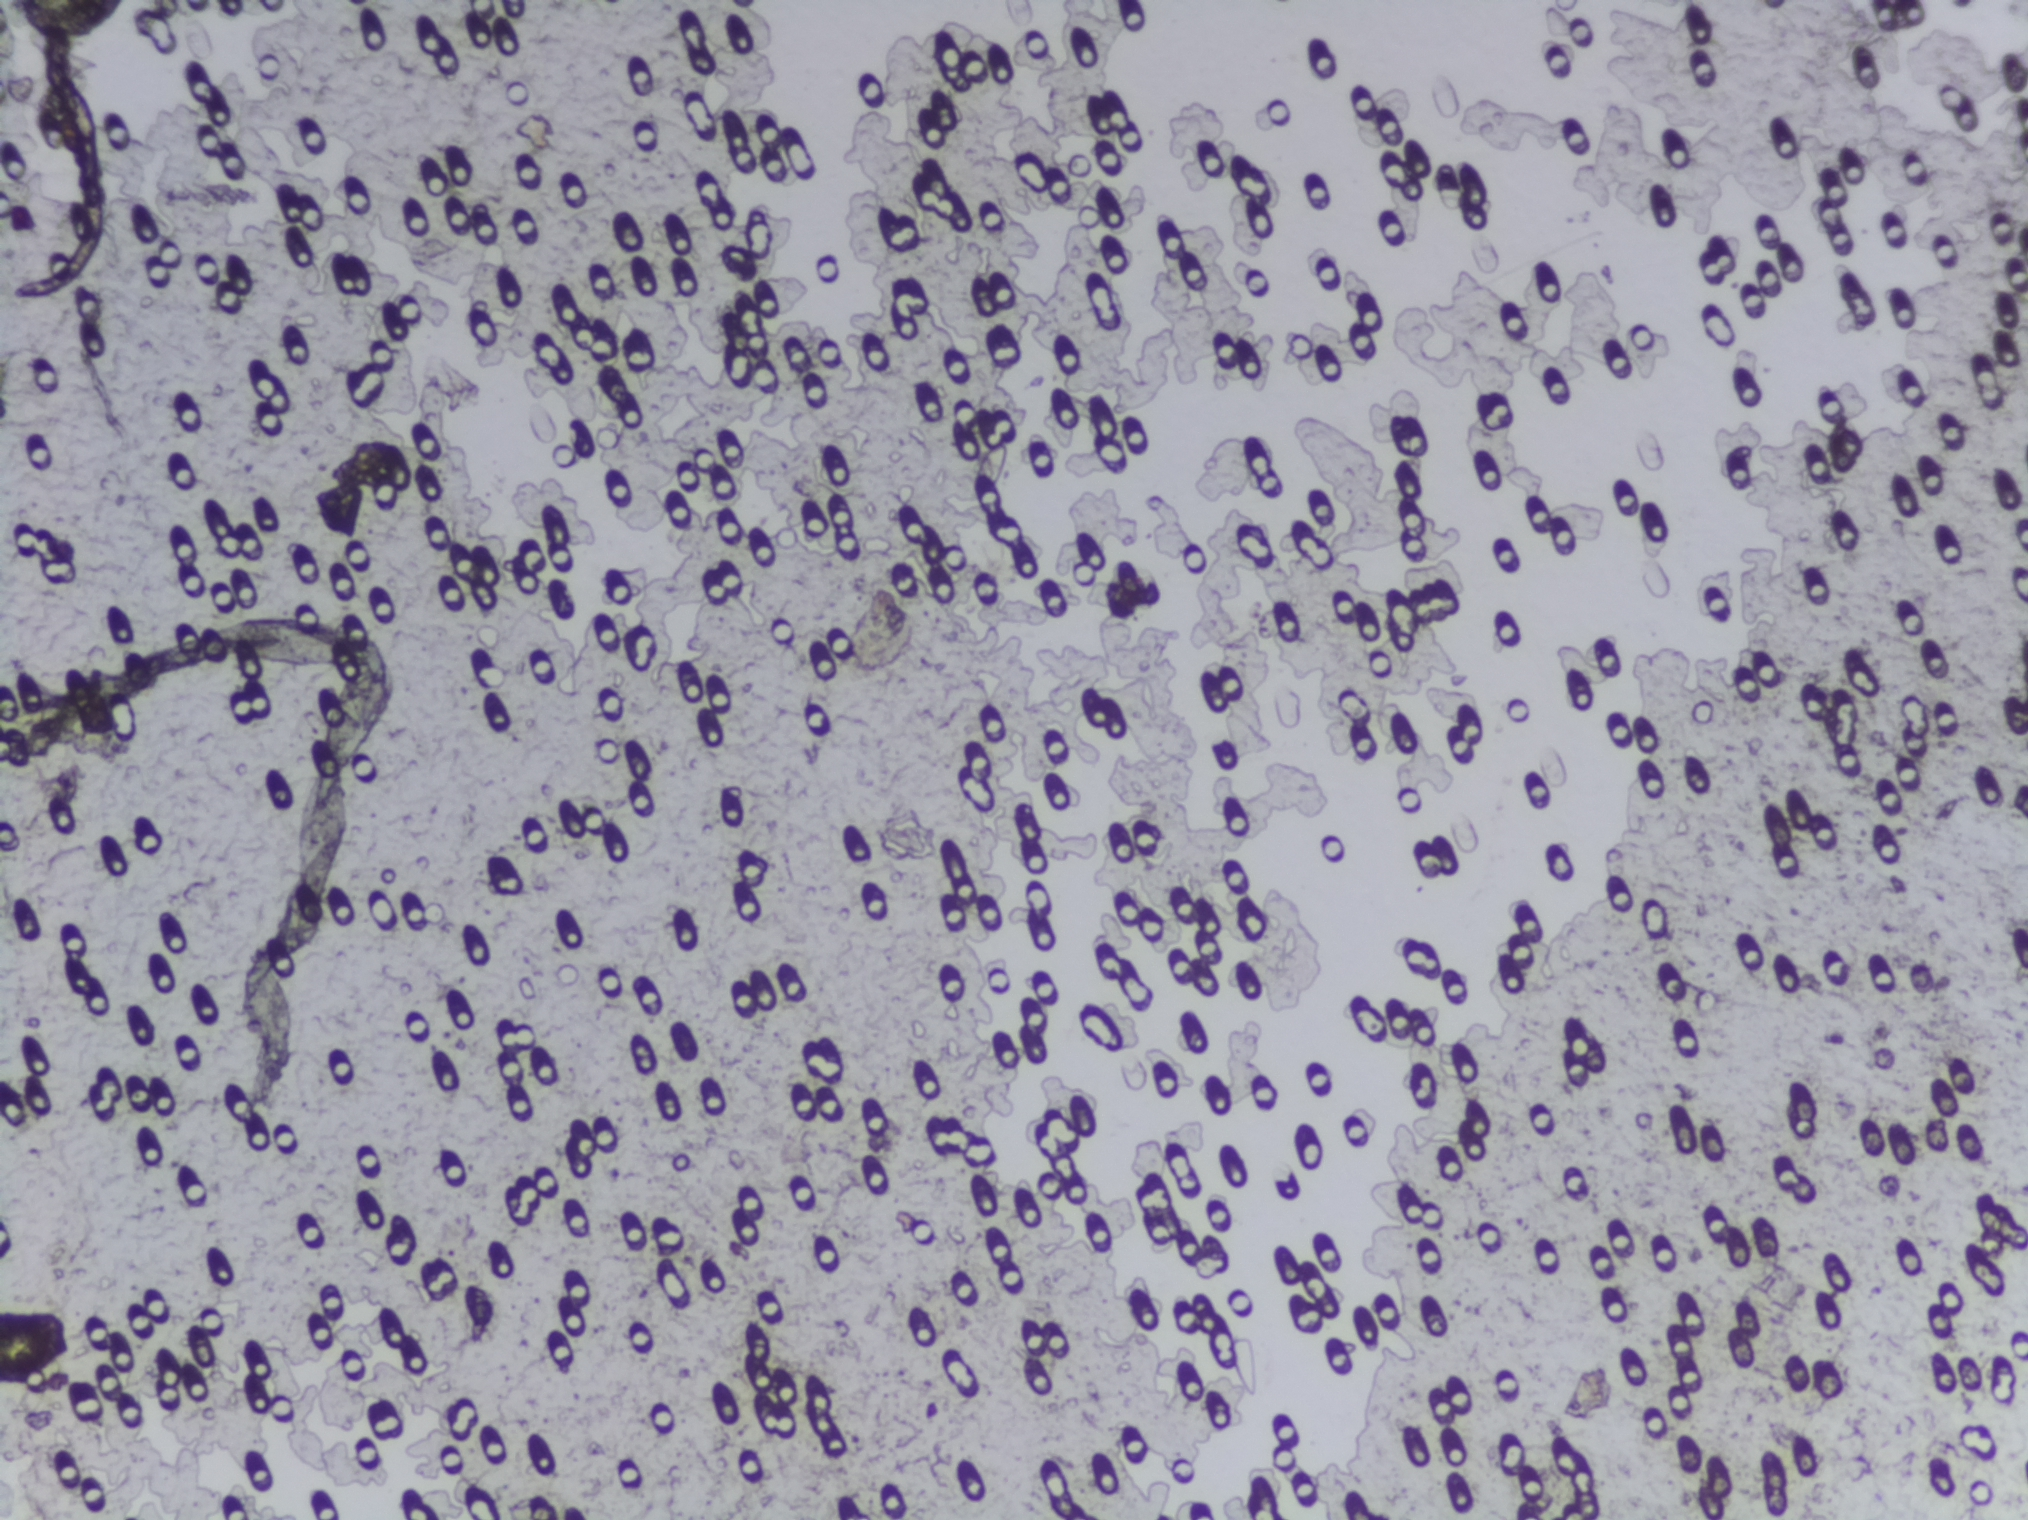
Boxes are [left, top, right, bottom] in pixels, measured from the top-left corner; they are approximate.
Schistosoma eggs: none outlined.
Urine filtration membrane under a 4× objective, photographed by an automated digital microscope.